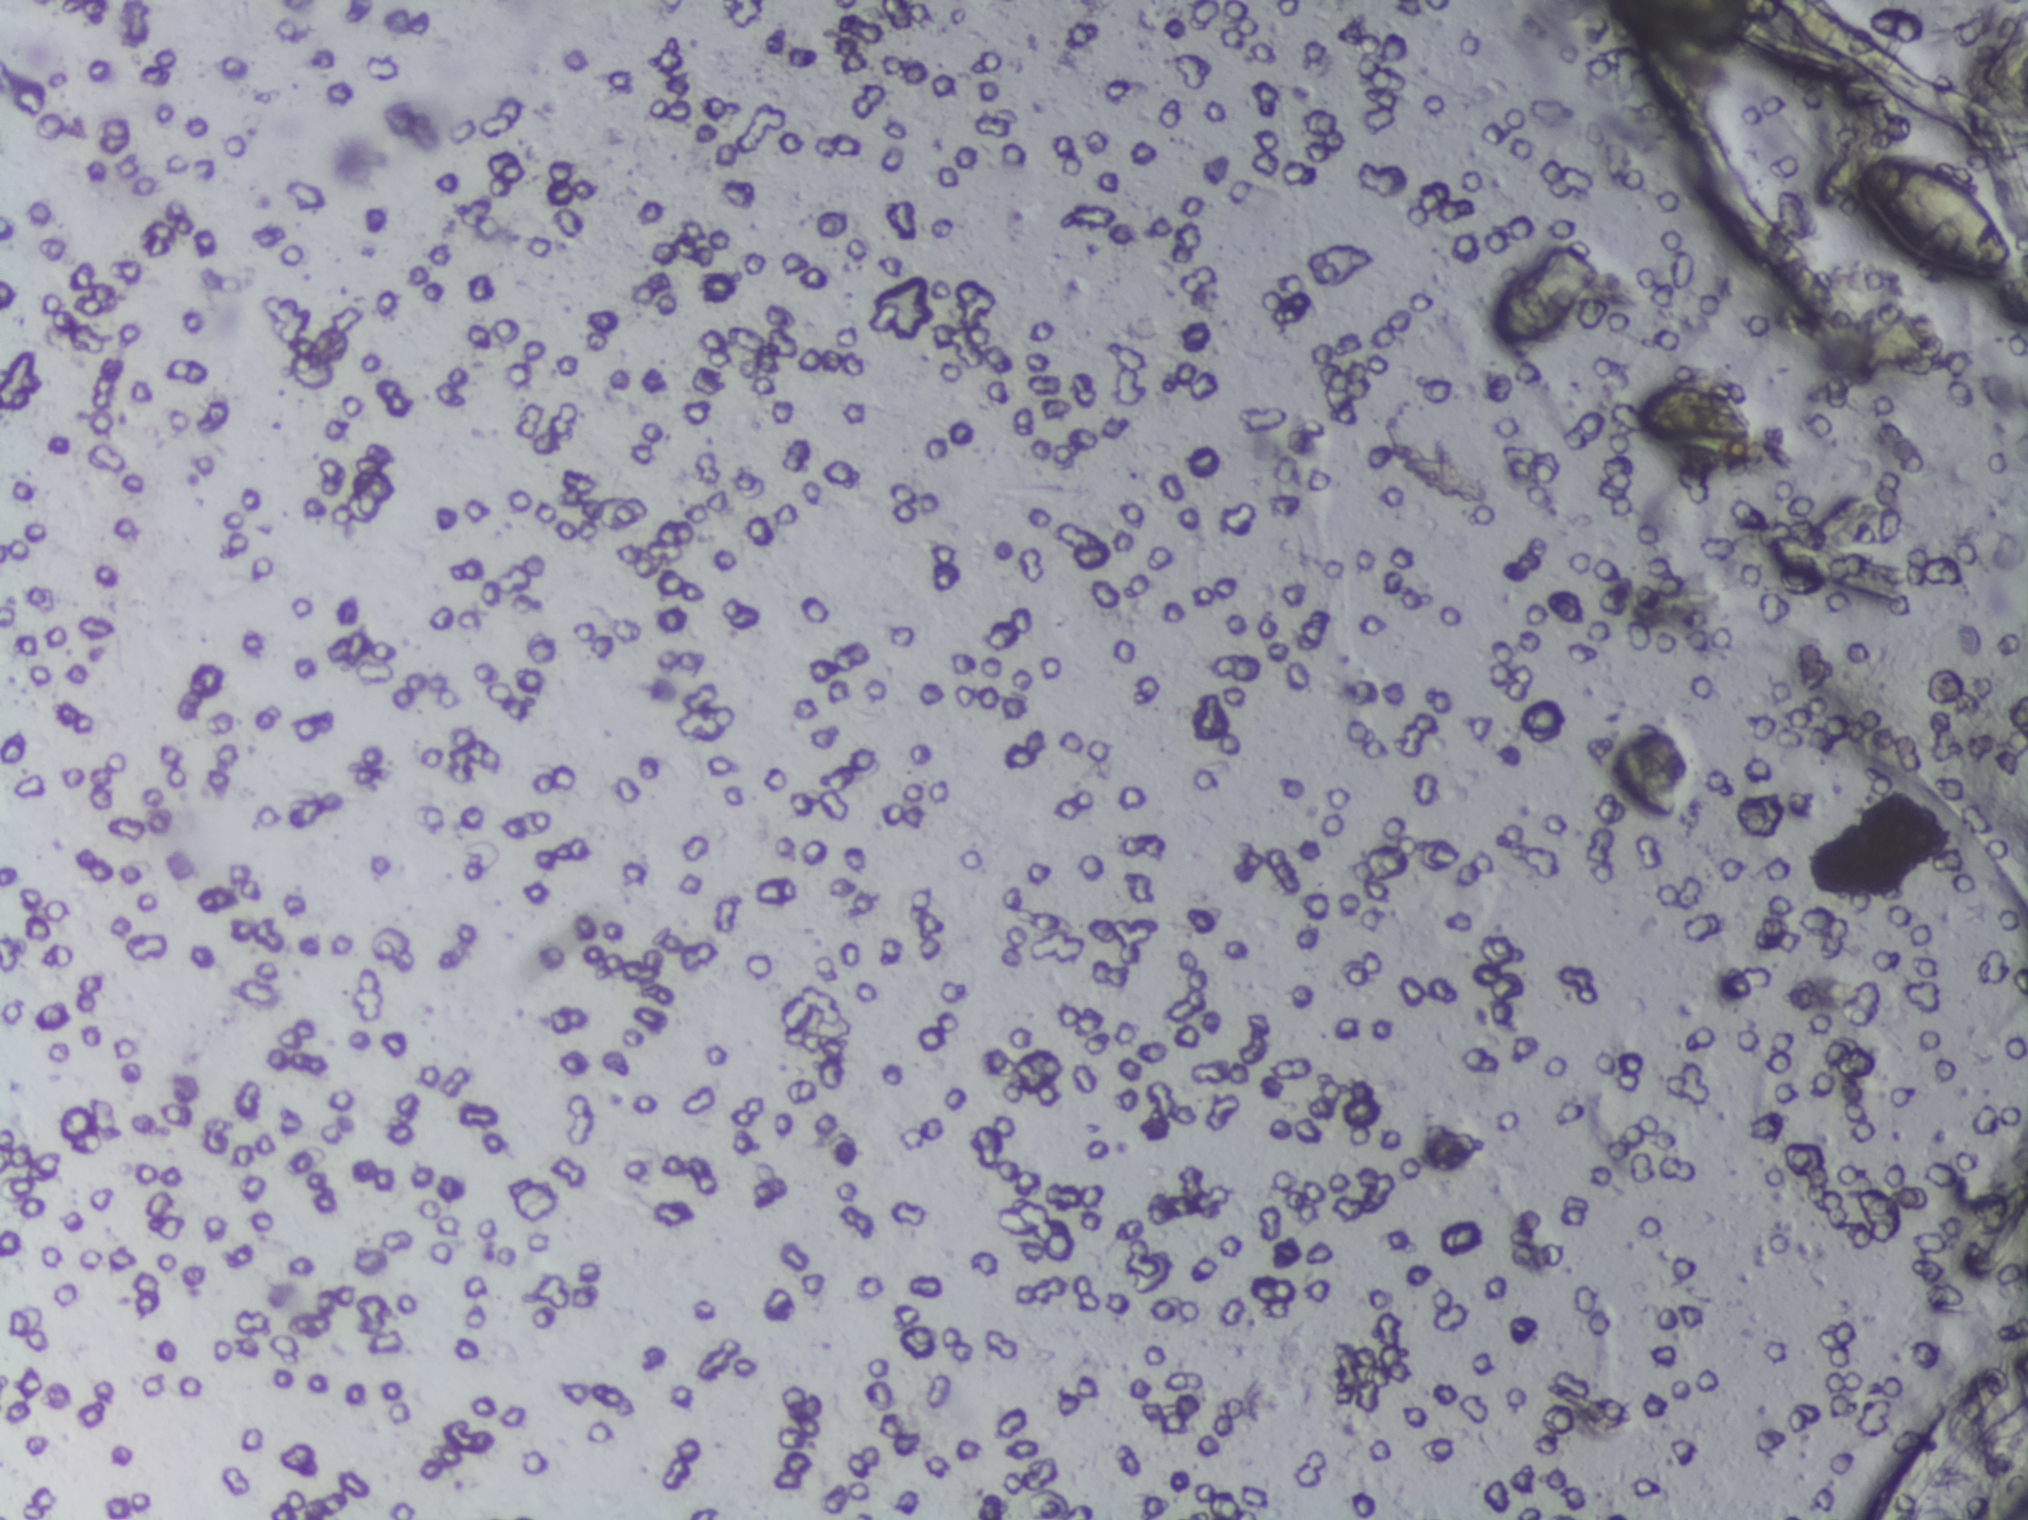
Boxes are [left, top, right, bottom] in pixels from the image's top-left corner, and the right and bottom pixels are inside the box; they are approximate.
{"schistosoma_egg_areas_xyxy_px": [[1848, 152, 2009, 286]]}
Marked pixels, not the box around them: about 0.5% of the image. An outlined area can hold more than one egg.
One field of view of a urine filter membrane, 4× objective, 2028 × 1520 pixels. The field of view is about 1.5 mm × 1.1 mm.